Photograph from an automated digital microscope: urine filter membrane, 4× objective.
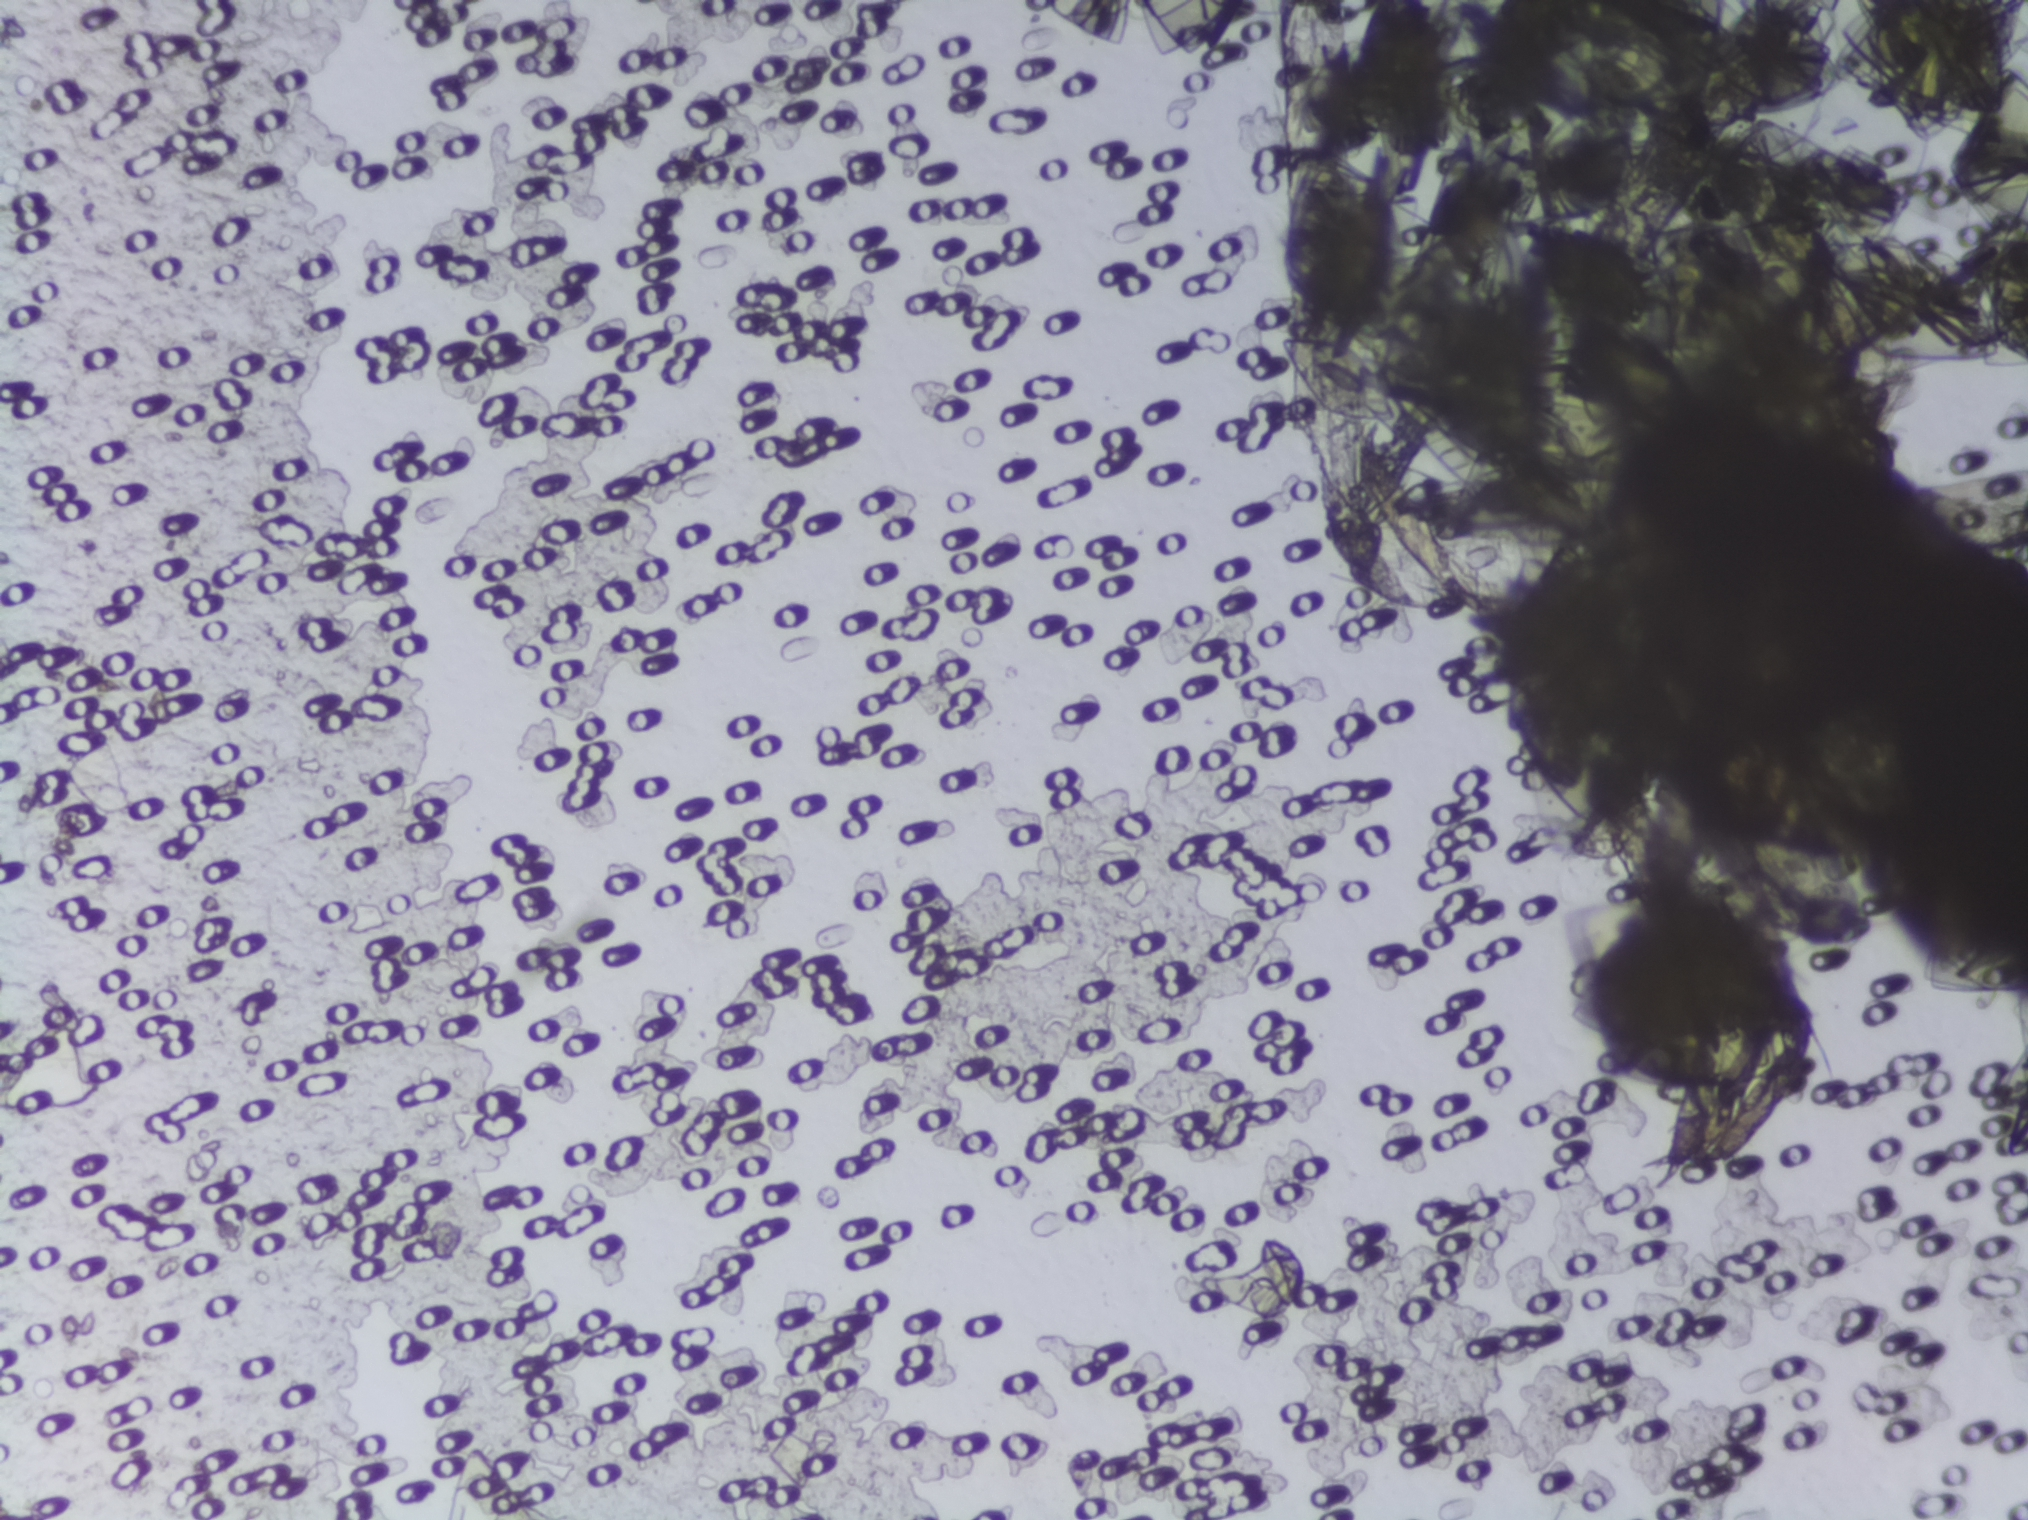
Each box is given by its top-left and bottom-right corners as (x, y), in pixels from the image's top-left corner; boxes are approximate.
The expert annotation marks no Schistosoma egg in this field of view.